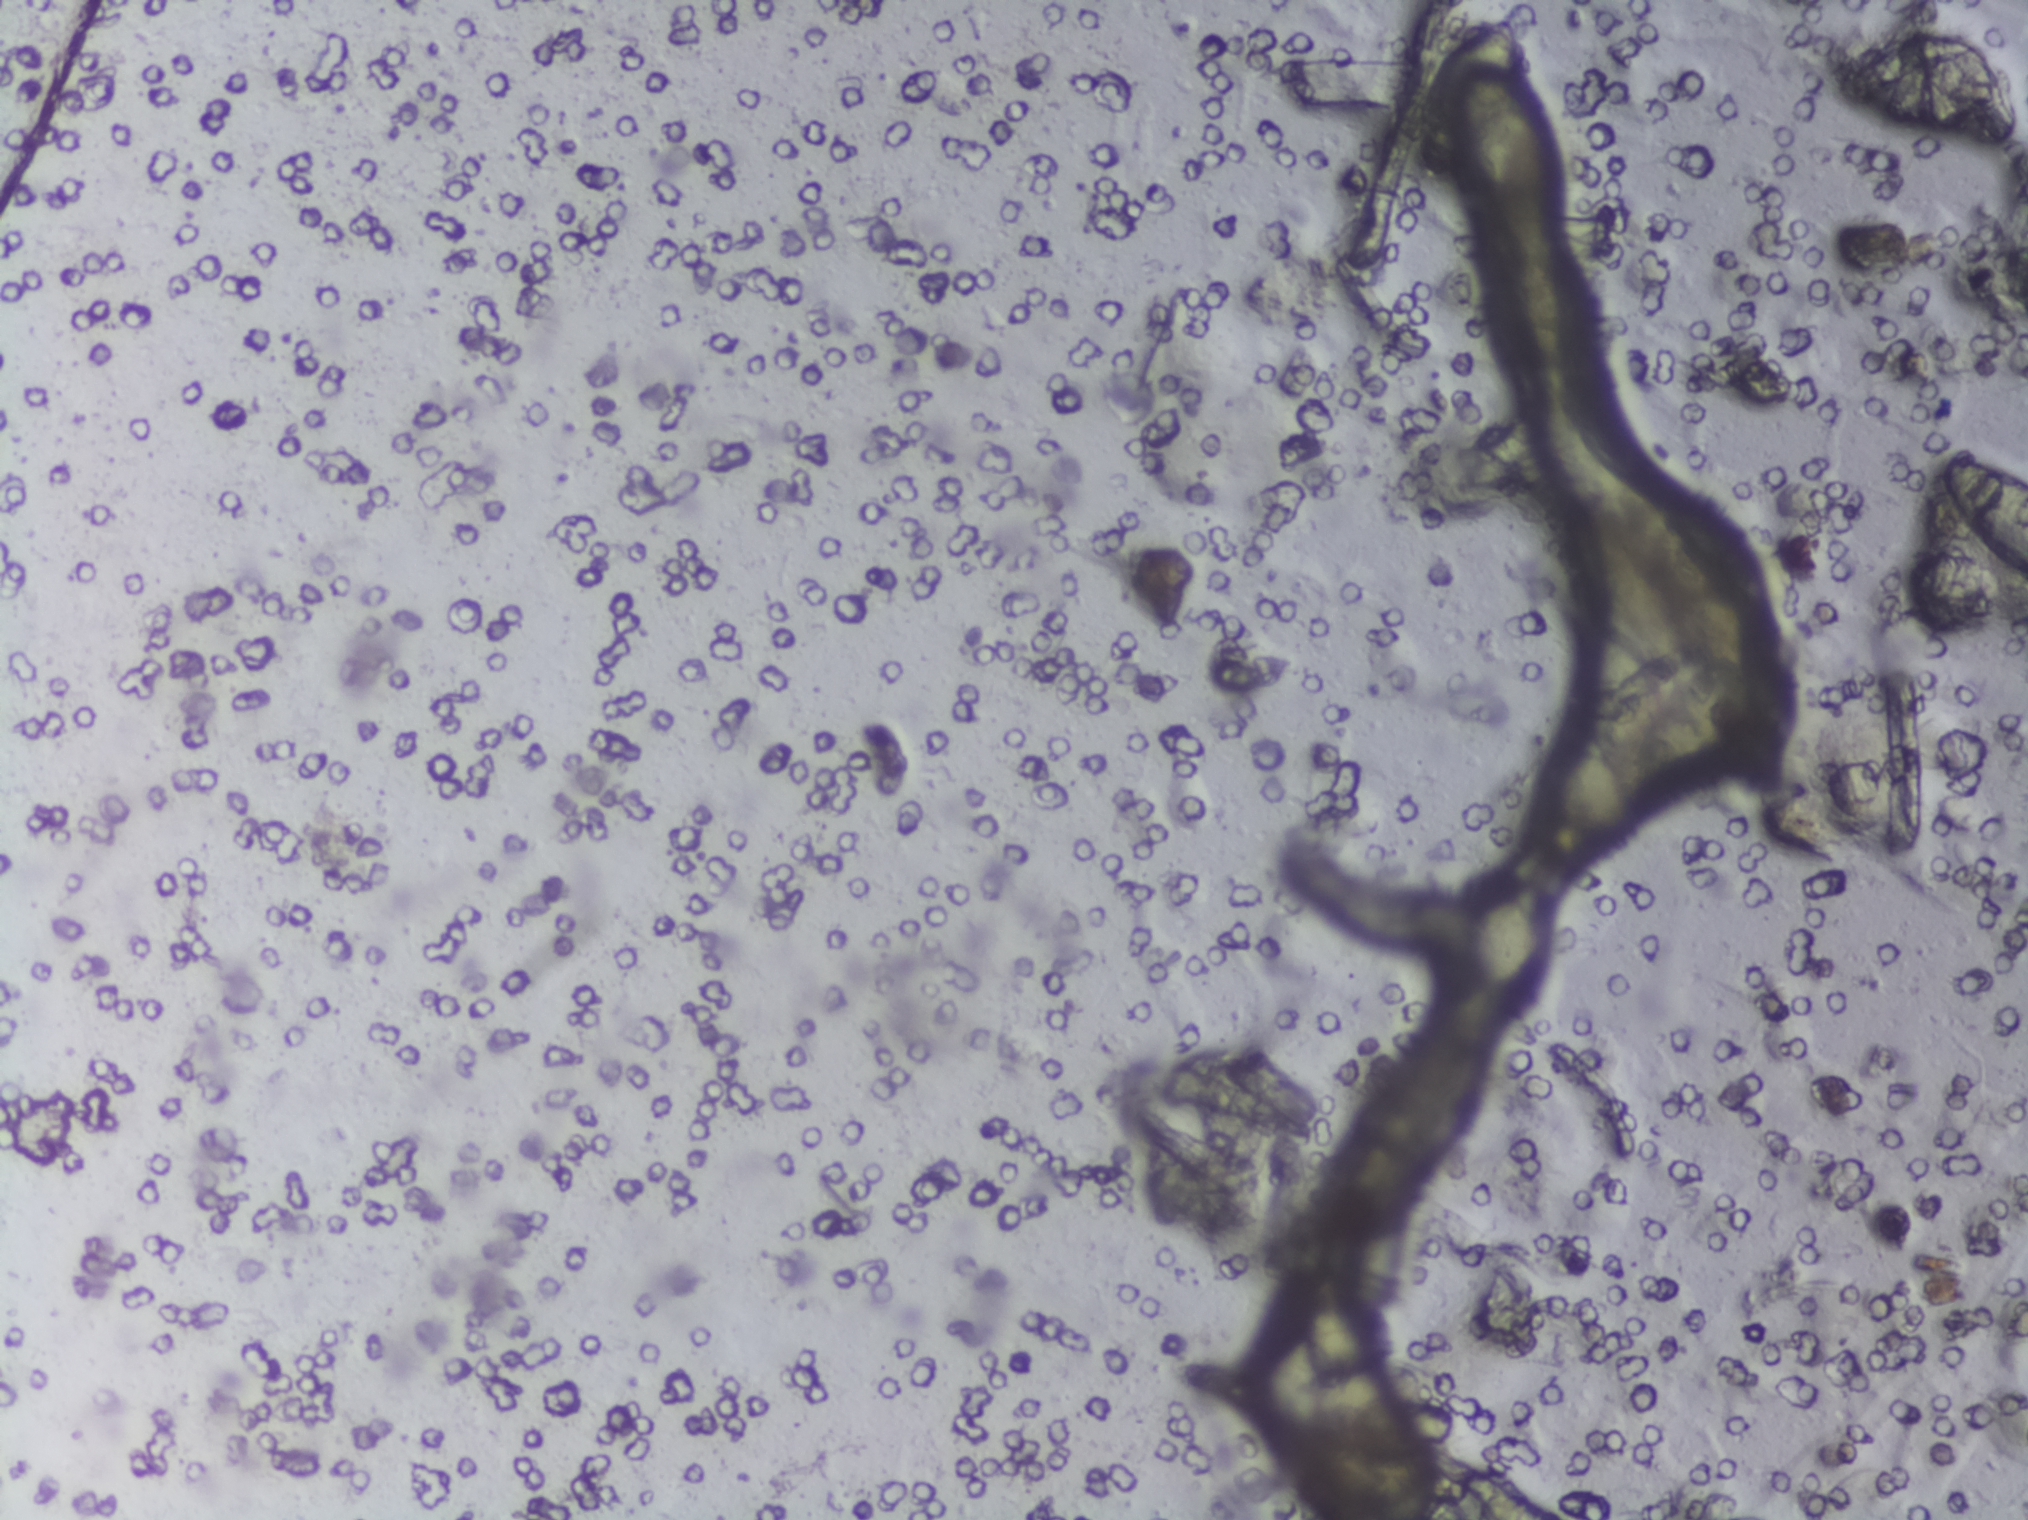
Photomicrograph of a urine filtration membrane, 4× objective.
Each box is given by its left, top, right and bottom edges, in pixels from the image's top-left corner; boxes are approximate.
Schistosoma eggs, outlined areas: (left=1418, top=14, right=1555, bottom=205); (left=1472, top=859, right=1539, bottom=1023); (left=1528, top=622, right=1761, bottom=843); (left=1939, top=452, right=2027, bottom=579) (reaching the right edge of the frame). A single outlined area may contain several eggs.